Photomicrograph of a urine filtration membrane, 4× objective.
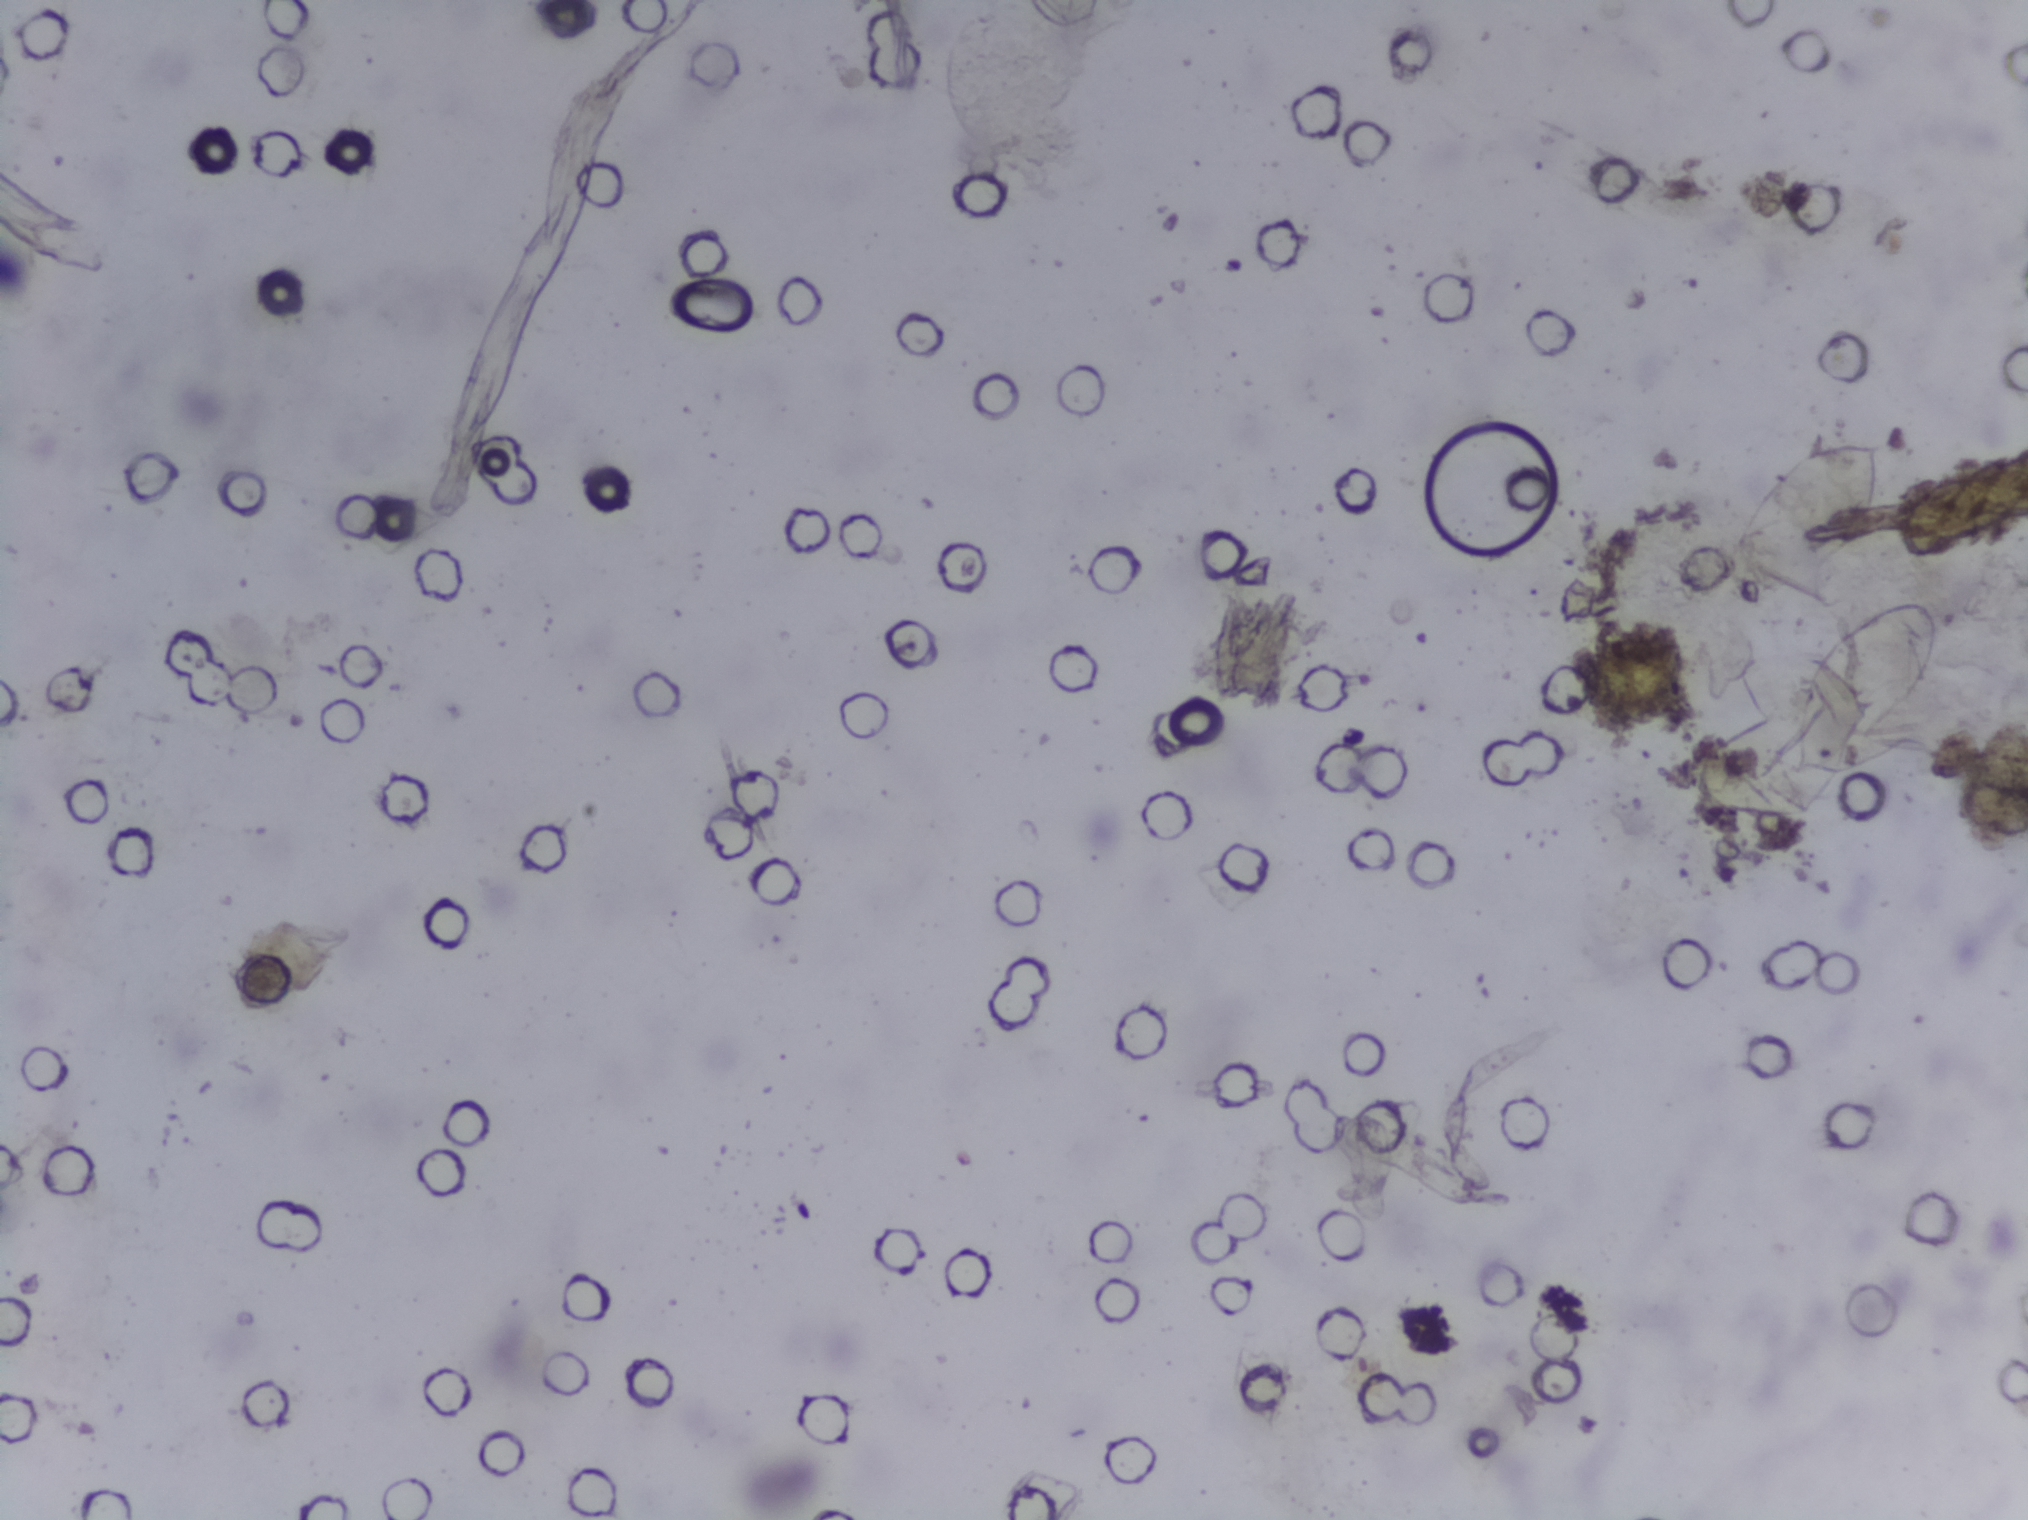
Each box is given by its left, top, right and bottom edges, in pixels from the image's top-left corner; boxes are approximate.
Areas outlined as Schistosoma eggs: (left=1728, top=441, right=1887, bottom=588); (left=1789, top=597, right=1941, bottom=780). A single outlined area may contain several eggs.